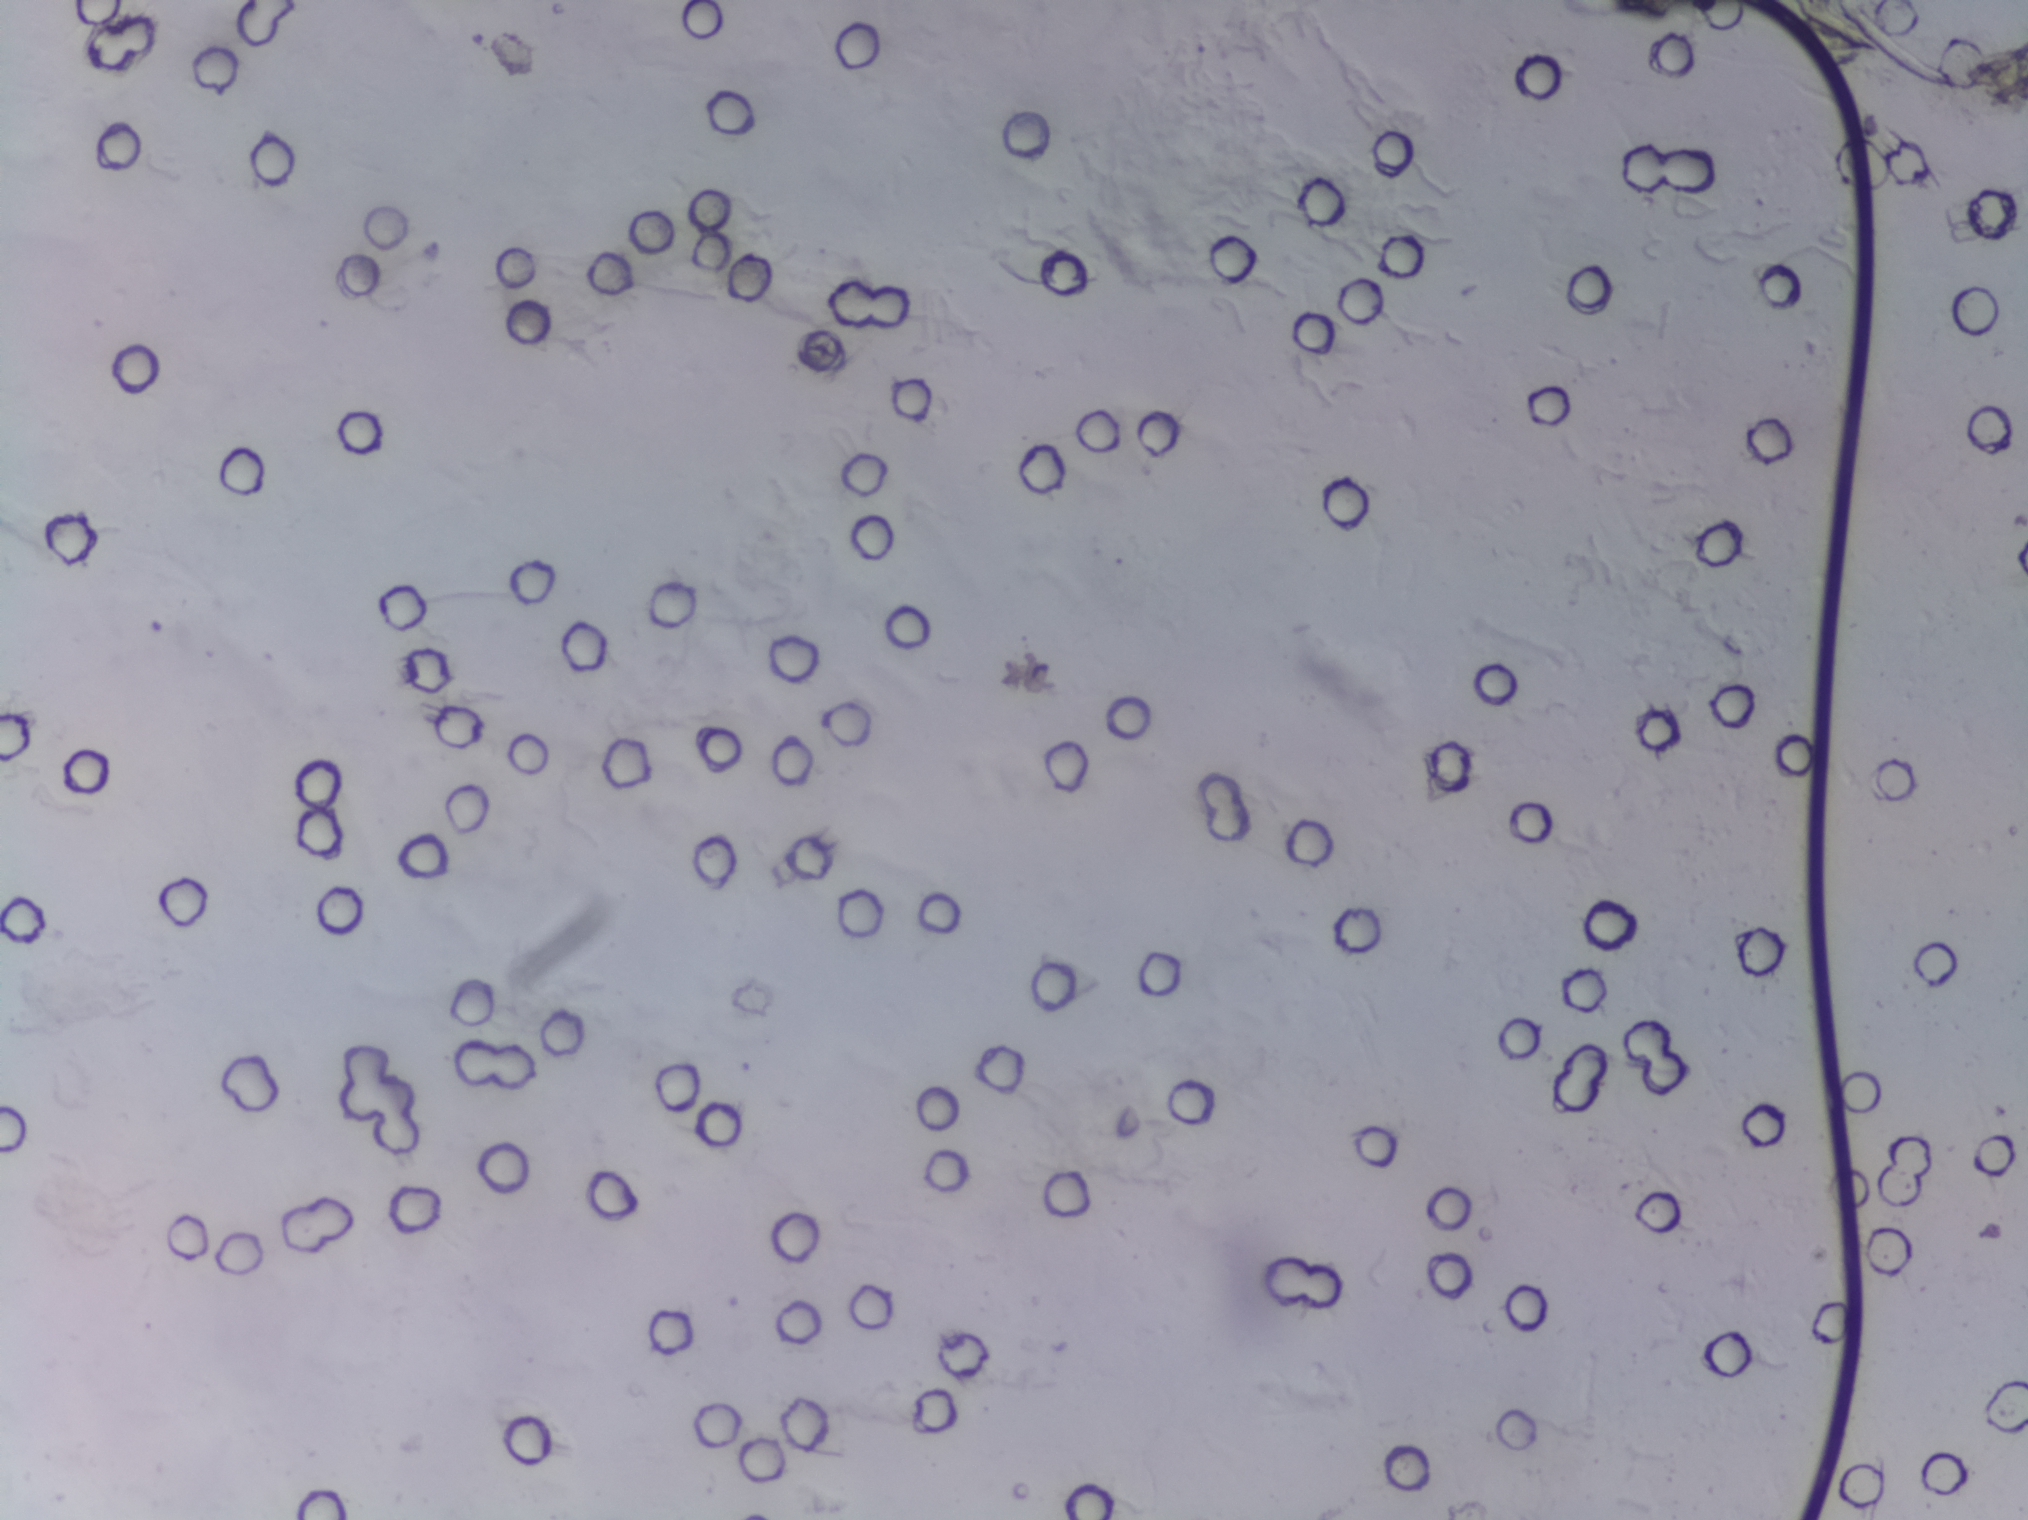
Urine filter membrane photographed through a 4× microscope objective.
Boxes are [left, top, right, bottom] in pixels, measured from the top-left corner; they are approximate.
The expert annotation outlines no Schistosoma egg in this image.